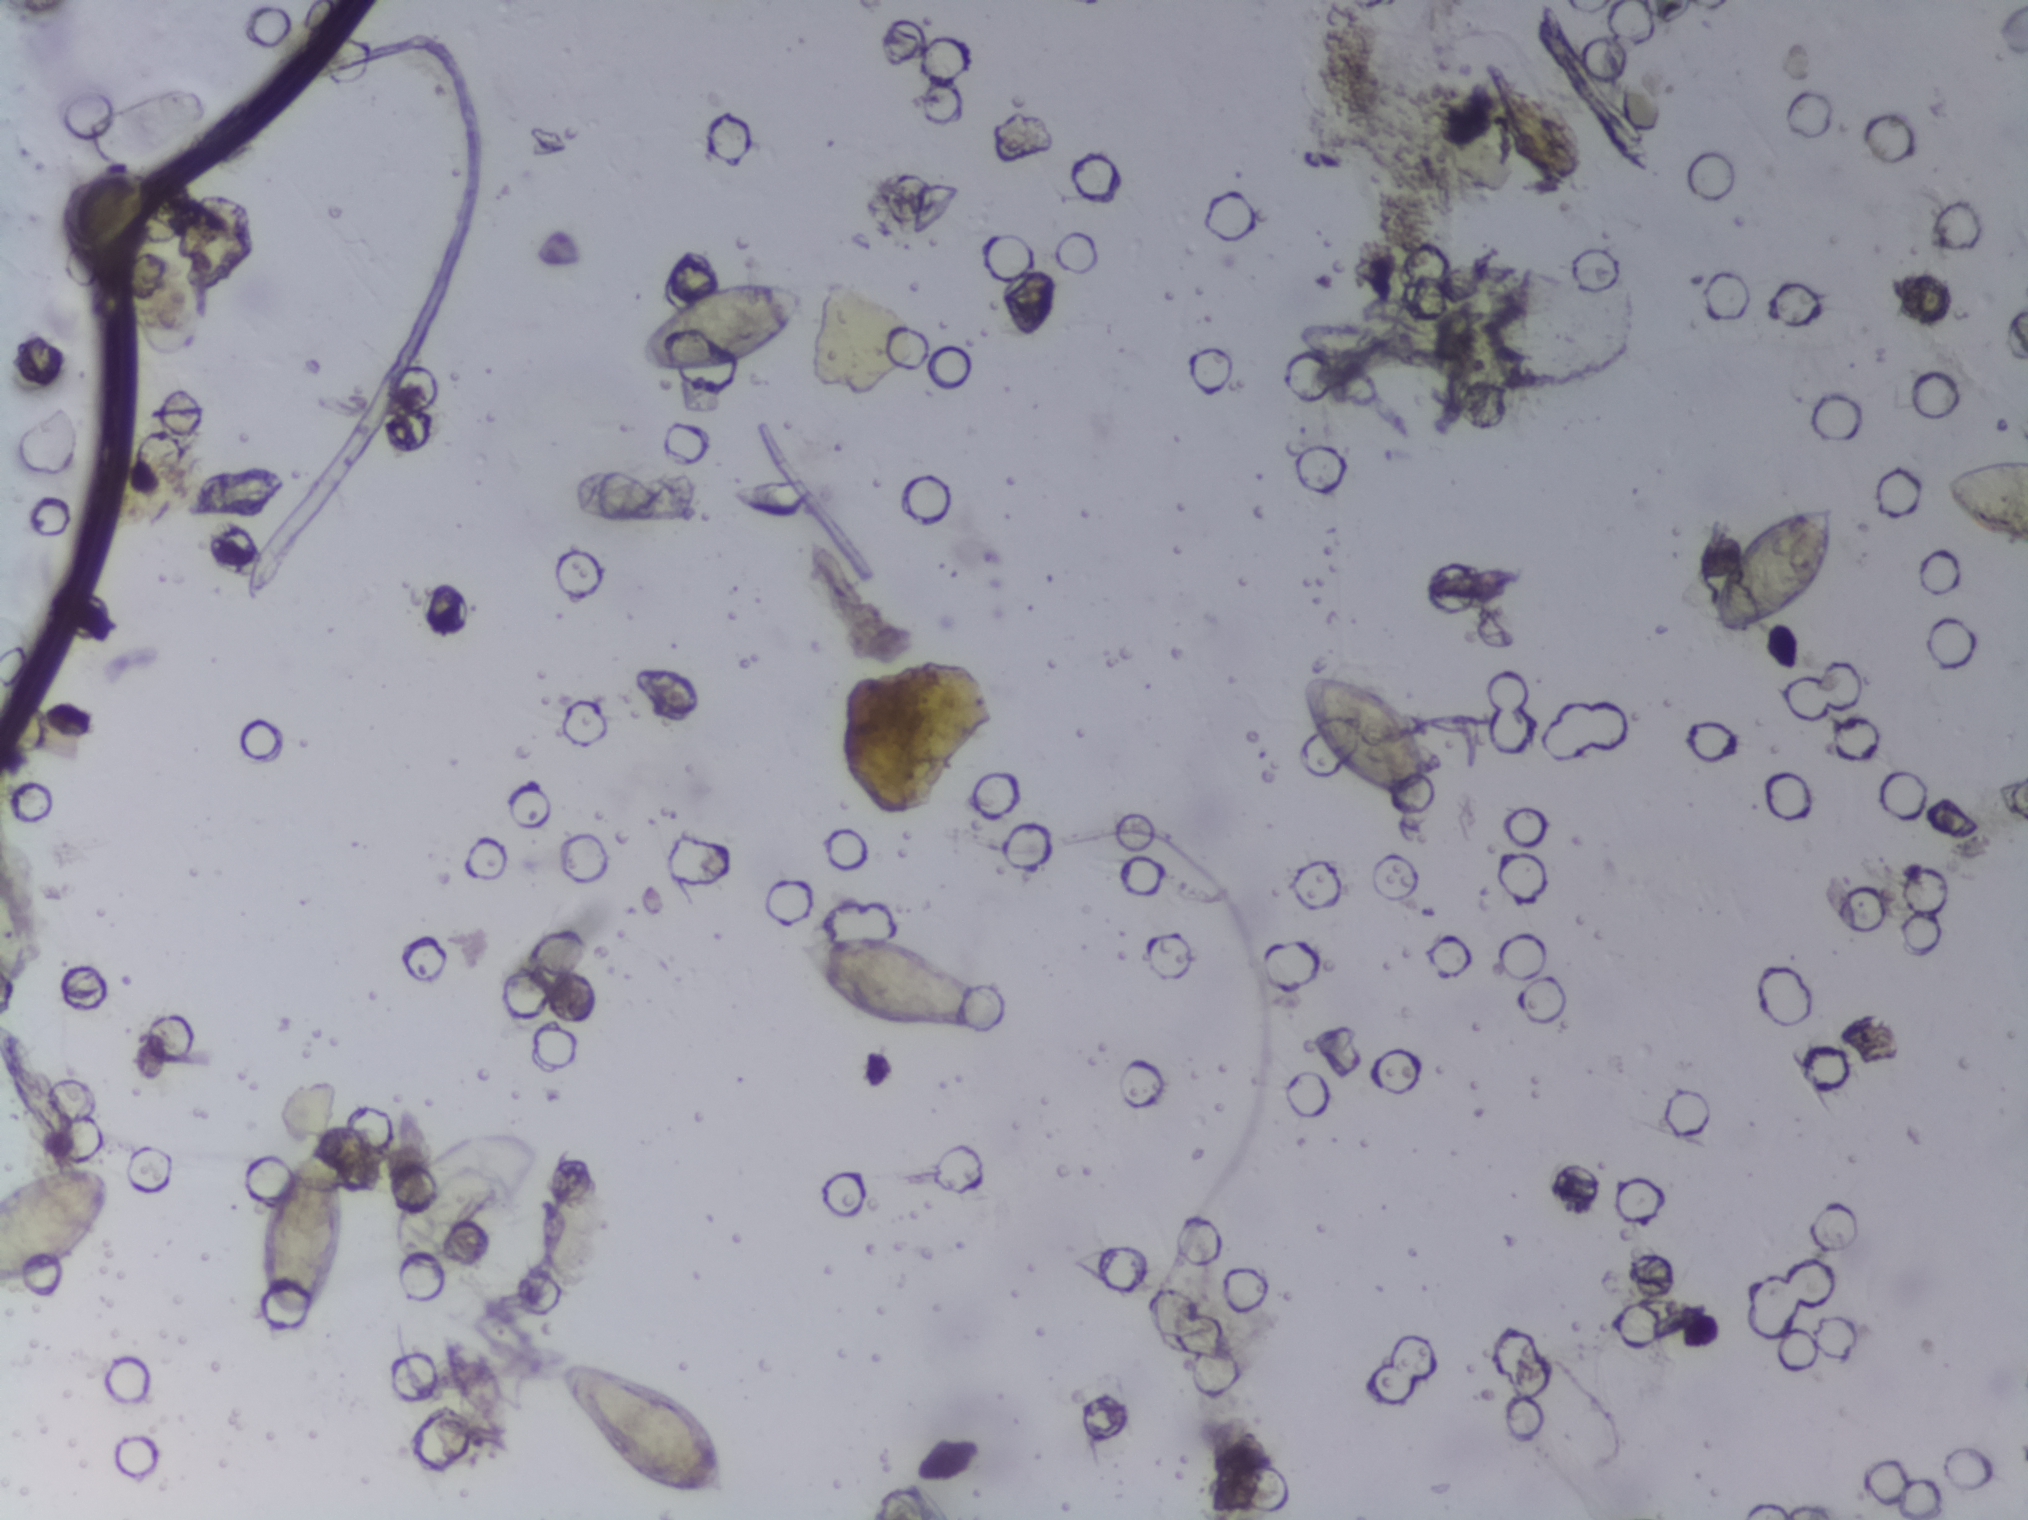
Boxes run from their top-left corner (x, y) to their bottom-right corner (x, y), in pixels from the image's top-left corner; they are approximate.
Schistosoma eggs are outlined in eight areas of this image, listed from left to right: (0, 1165) to (115, 1280) (reaching the left edge of the frame); (259, 1140) to (349, 1322); (560, 1361) to (725, 1497); (633, 278) to (807, 379); (799, 933) to (999, 1035); (1297, 672) to (1433, 808); (1707, 503) to (1840, 642); (1941, 459) to (2027, 547) (reaching the right edge of the frame). An outlined area can hold more than one egg.
Urine filtration membrane under a 4× objective, photographed by an automated digital microscope.